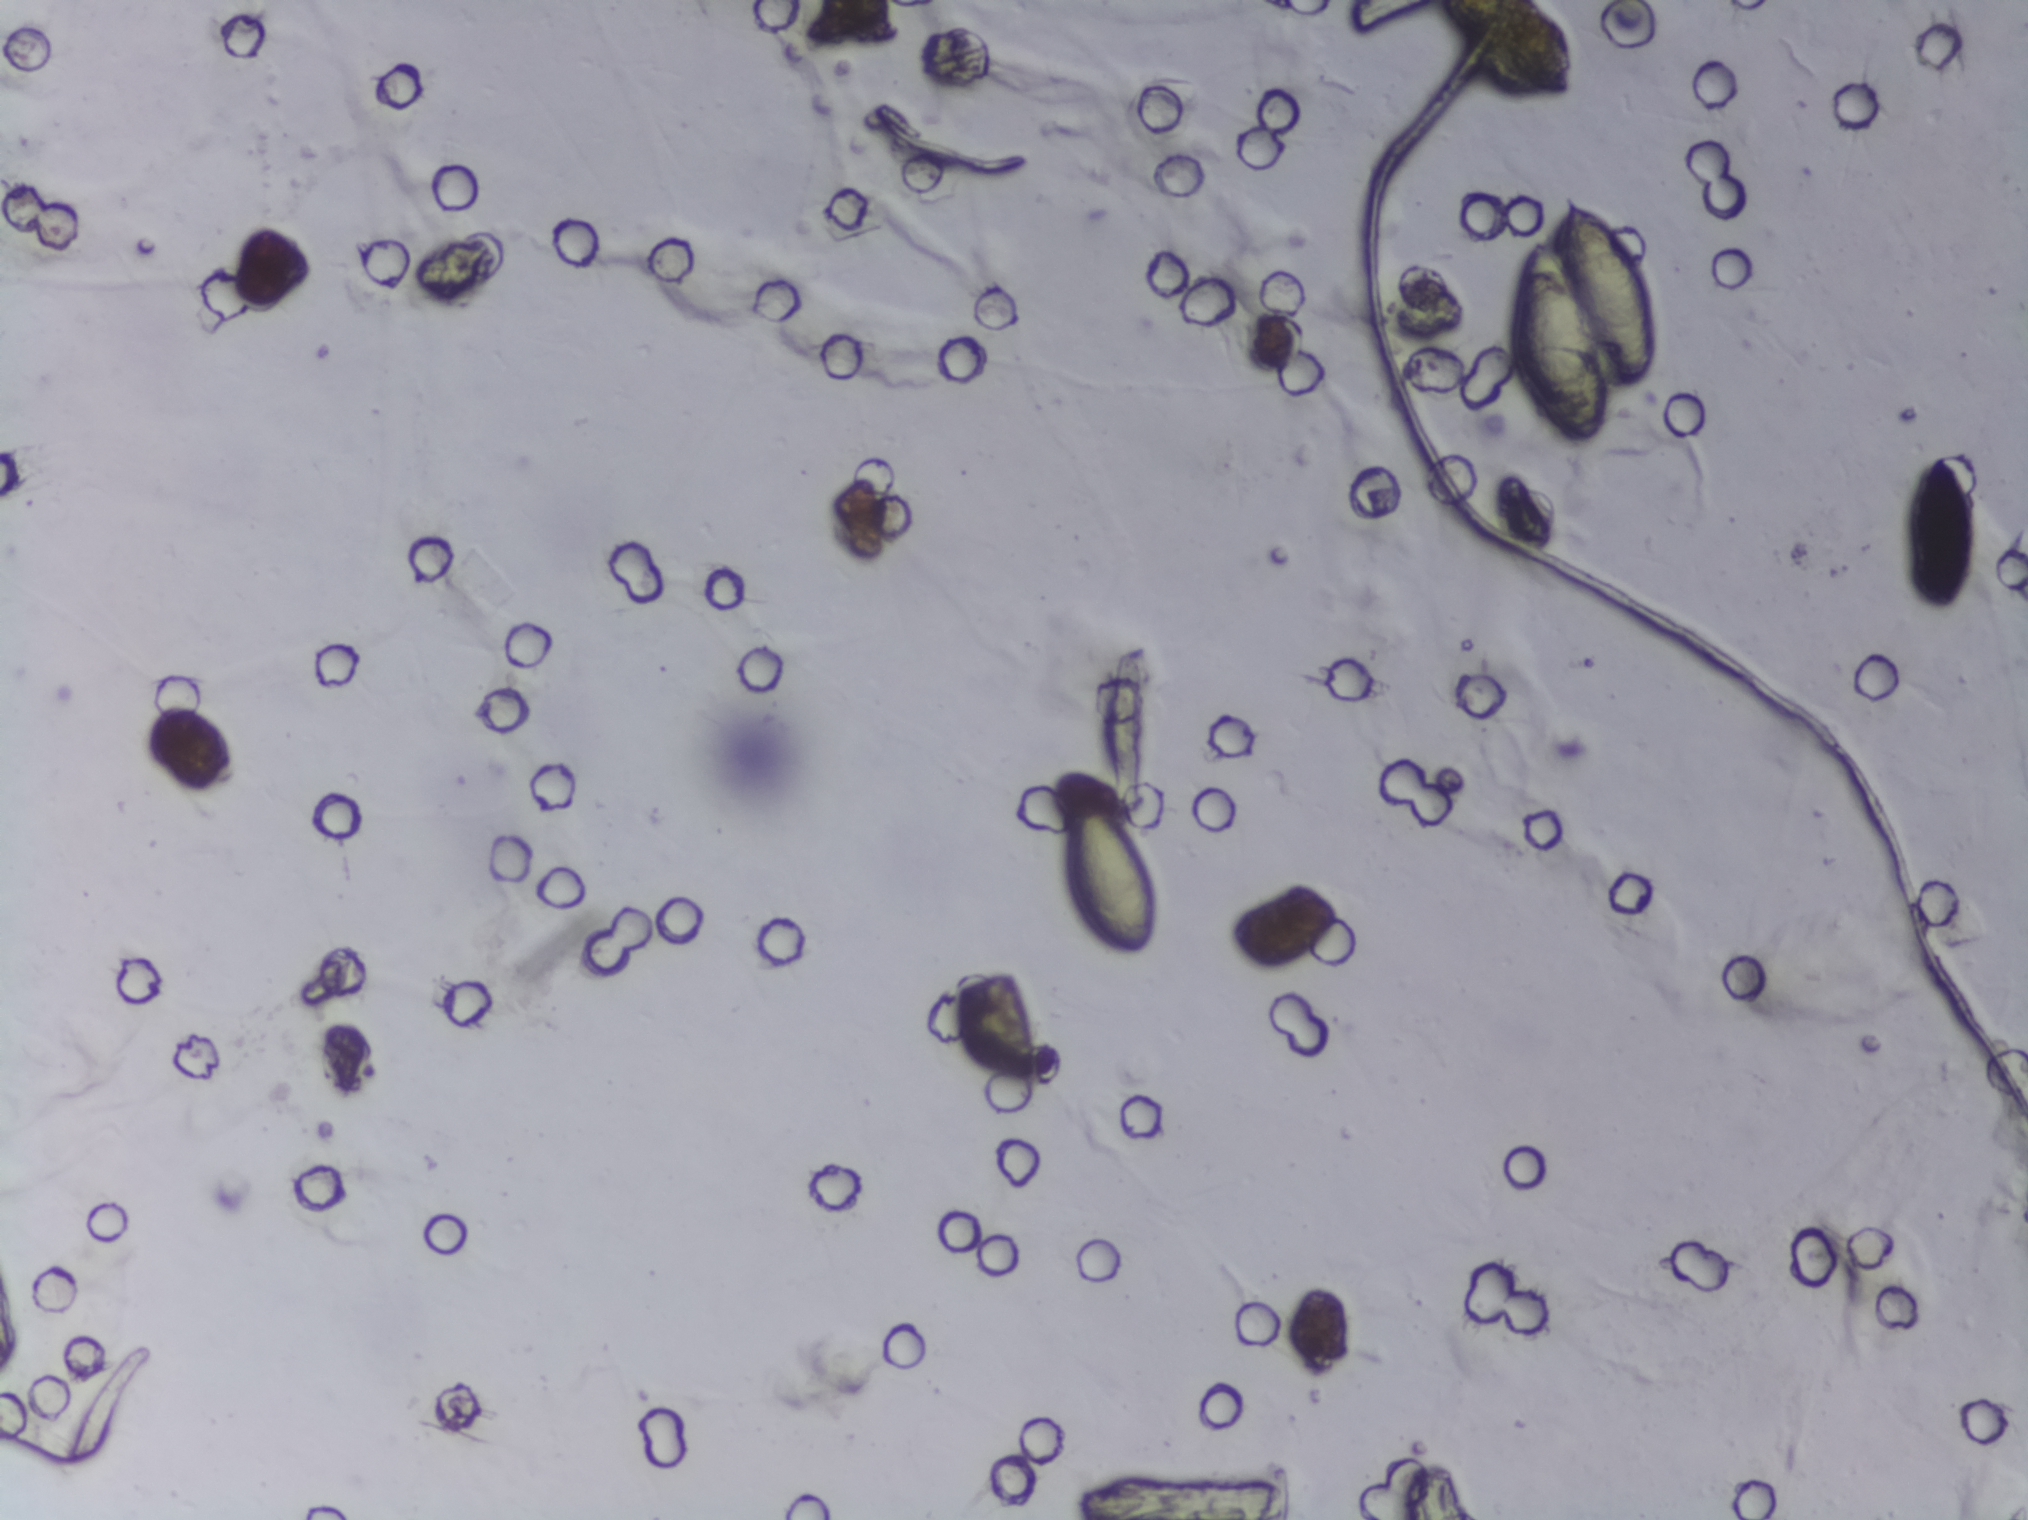
Urine filtration membrane under a 4× objective, photographed by an automated digital microscope. Field of view: about 1.5 mm wide and 1.1 mm high.
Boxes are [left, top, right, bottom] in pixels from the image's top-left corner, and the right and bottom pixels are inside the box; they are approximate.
{"schistosoma_egg_areas_xyxy_px": [[1057, 792, 1161, 957], [1433, 0, 1569, 95], [1507, 192, 1658, 445], [1903, 456, 1980, 609]]} Area 2 reaches the top edge of the frame.
Eggs that touch can end up inside the same outlined area.